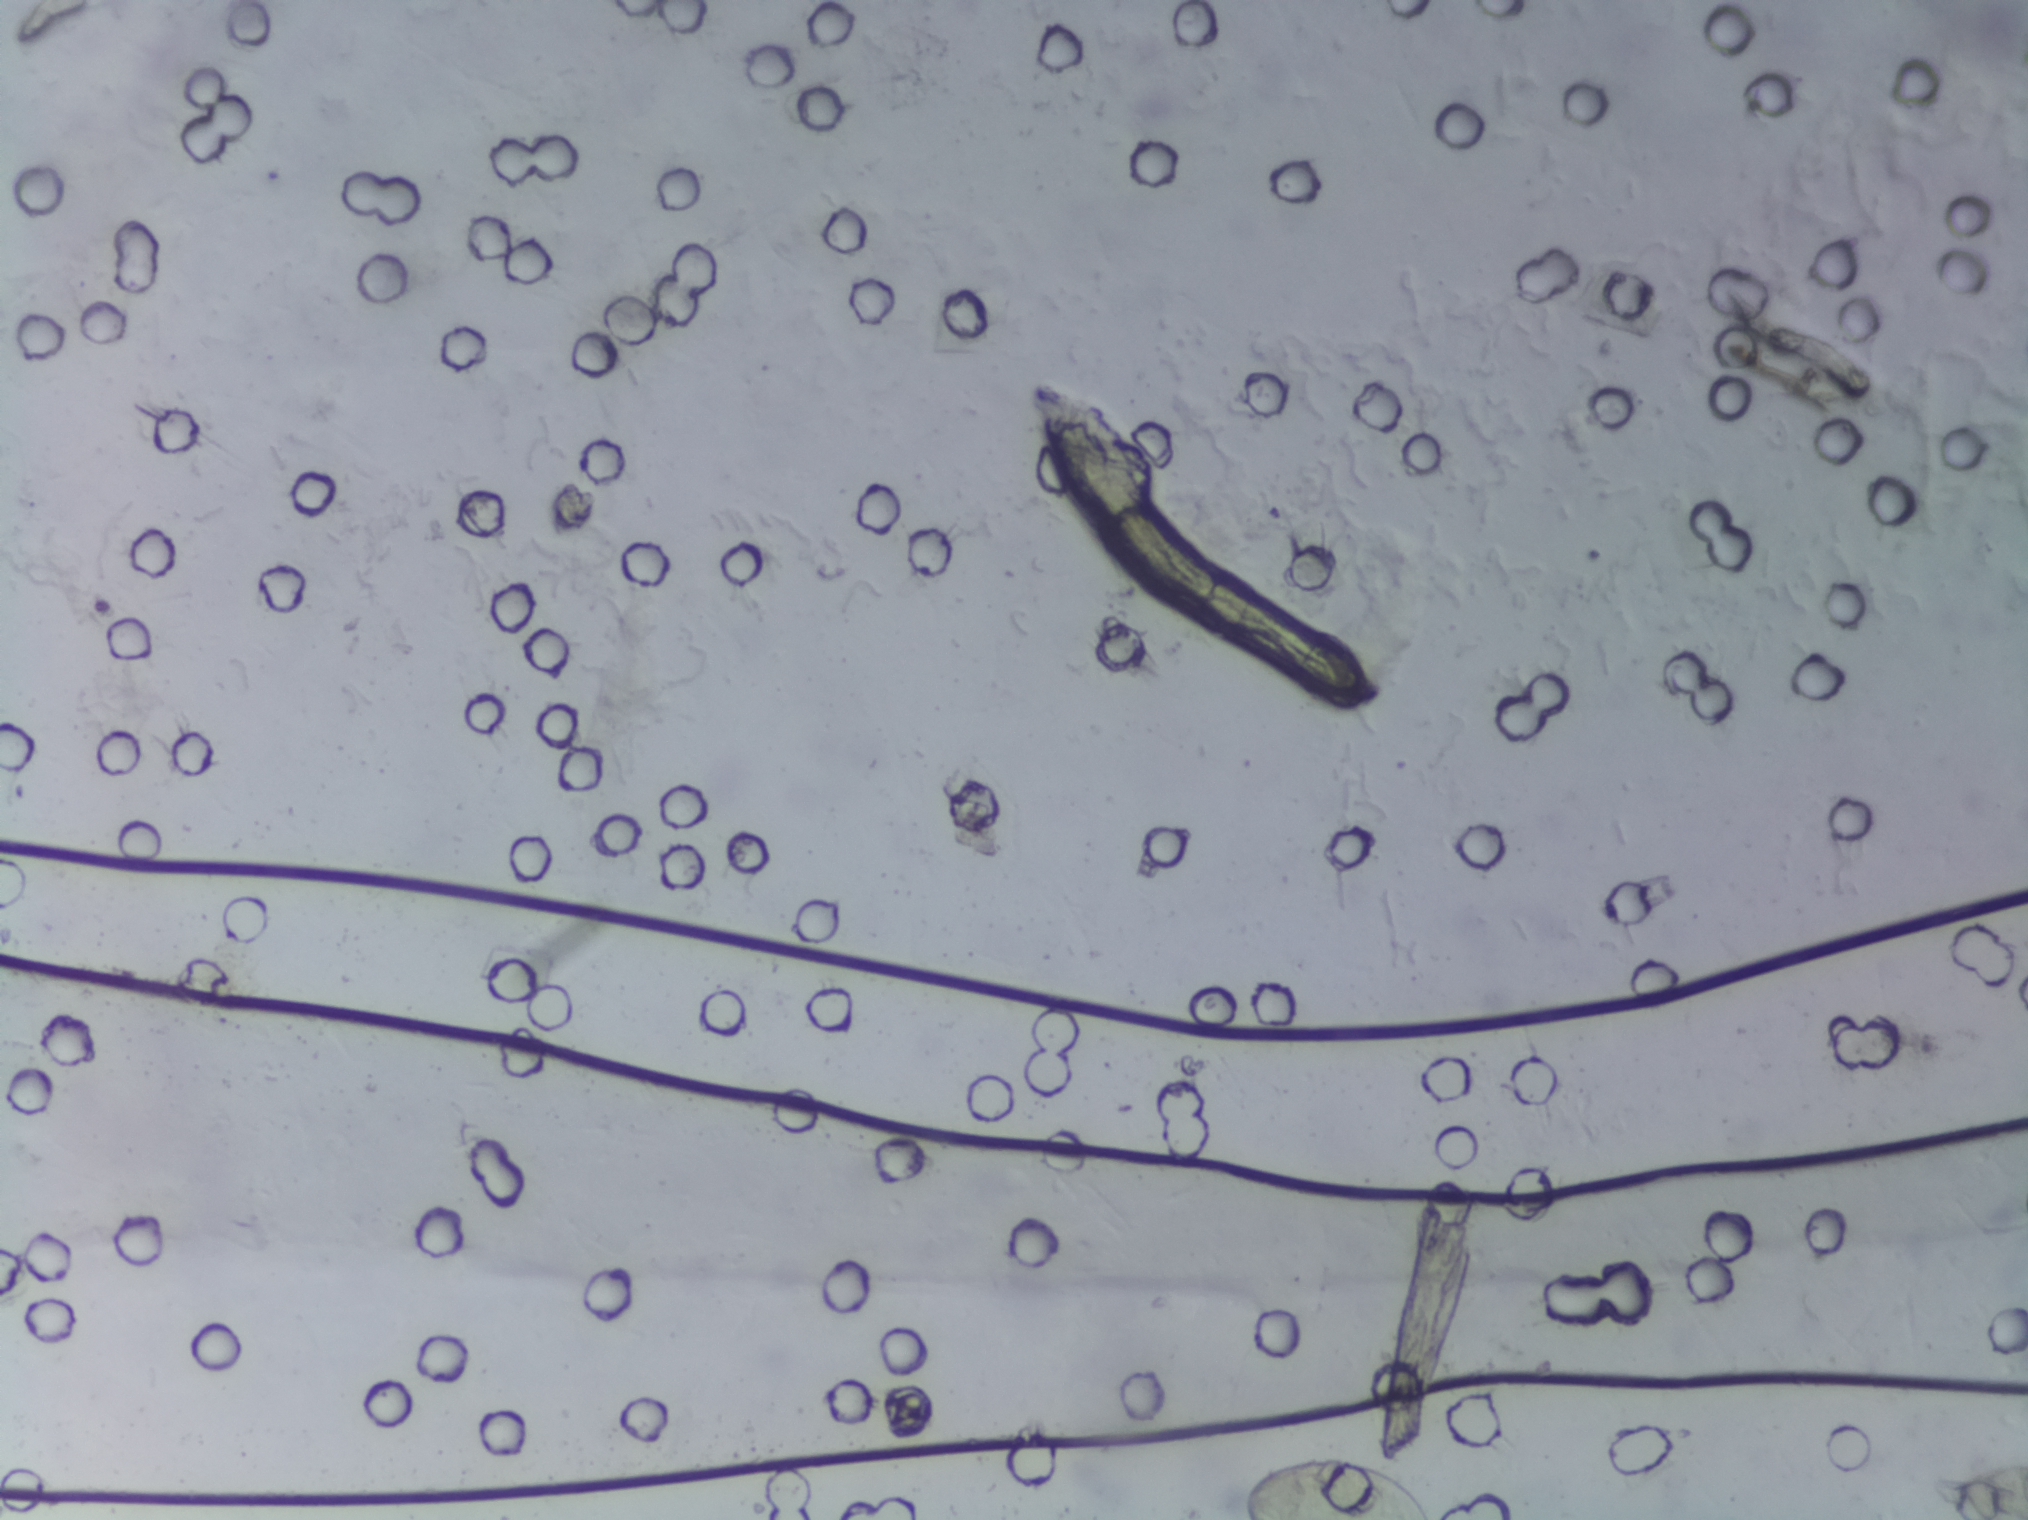
Microscope photograph (4× objective) of a membrane that a urine sample was filtered through.
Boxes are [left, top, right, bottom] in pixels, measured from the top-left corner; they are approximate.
One area of this image is outlined as Schistosoma eggs: [1241, 1455, 1436, 1519] (reaching the bottom edge of the frame). Marked pixels, not the box around them: about 0.3% of the image. A single outlined area may contain several eggs.